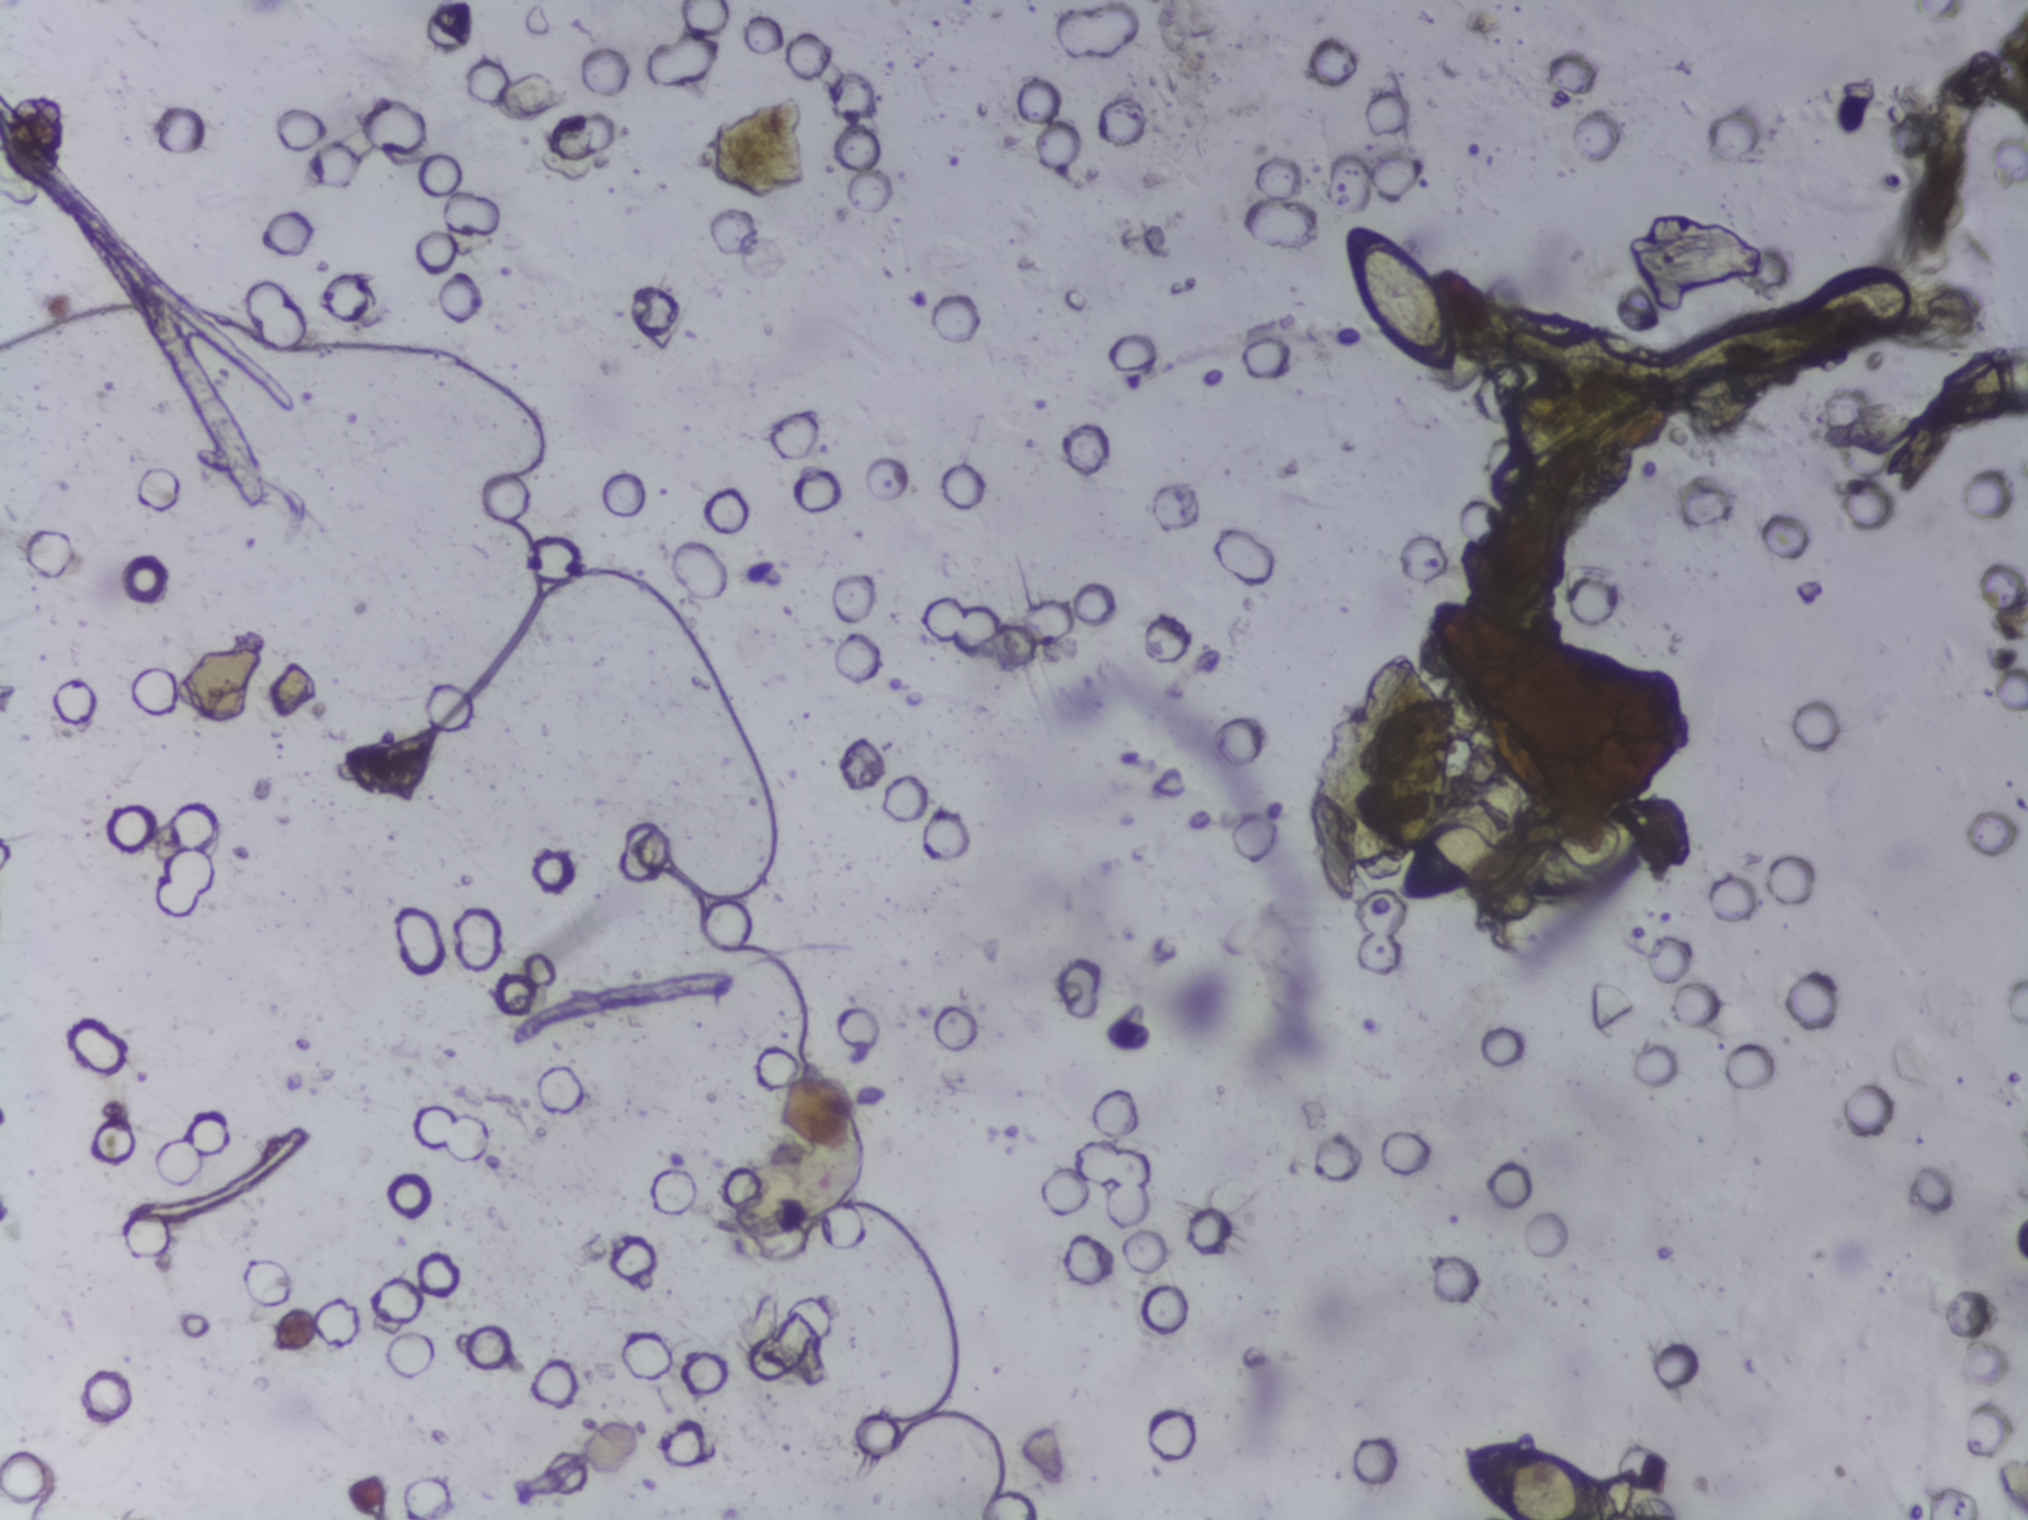
One field of view of a urine filter membrane, 4× objective, 2028 × 1520 pixels.
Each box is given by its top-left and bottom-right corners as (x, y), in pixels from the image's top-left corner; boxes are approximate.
Four areas of this image are outlined as Schistosoma eggs, from left to right: top-left (1338, 223), bottom-right (1460, 374); top-left (1389, 753), bottom-right (1543, 914); top-left (1454, 1435), bottom-right (1625, 1519) (reaching the bottom edge of the frame); top-left (1508, 796), bottom-right (1673, 892). An outlined area can hold more than one egg.